One field of view of a urine filter membrane, 4× objective, 2028 × 1520 pixels.
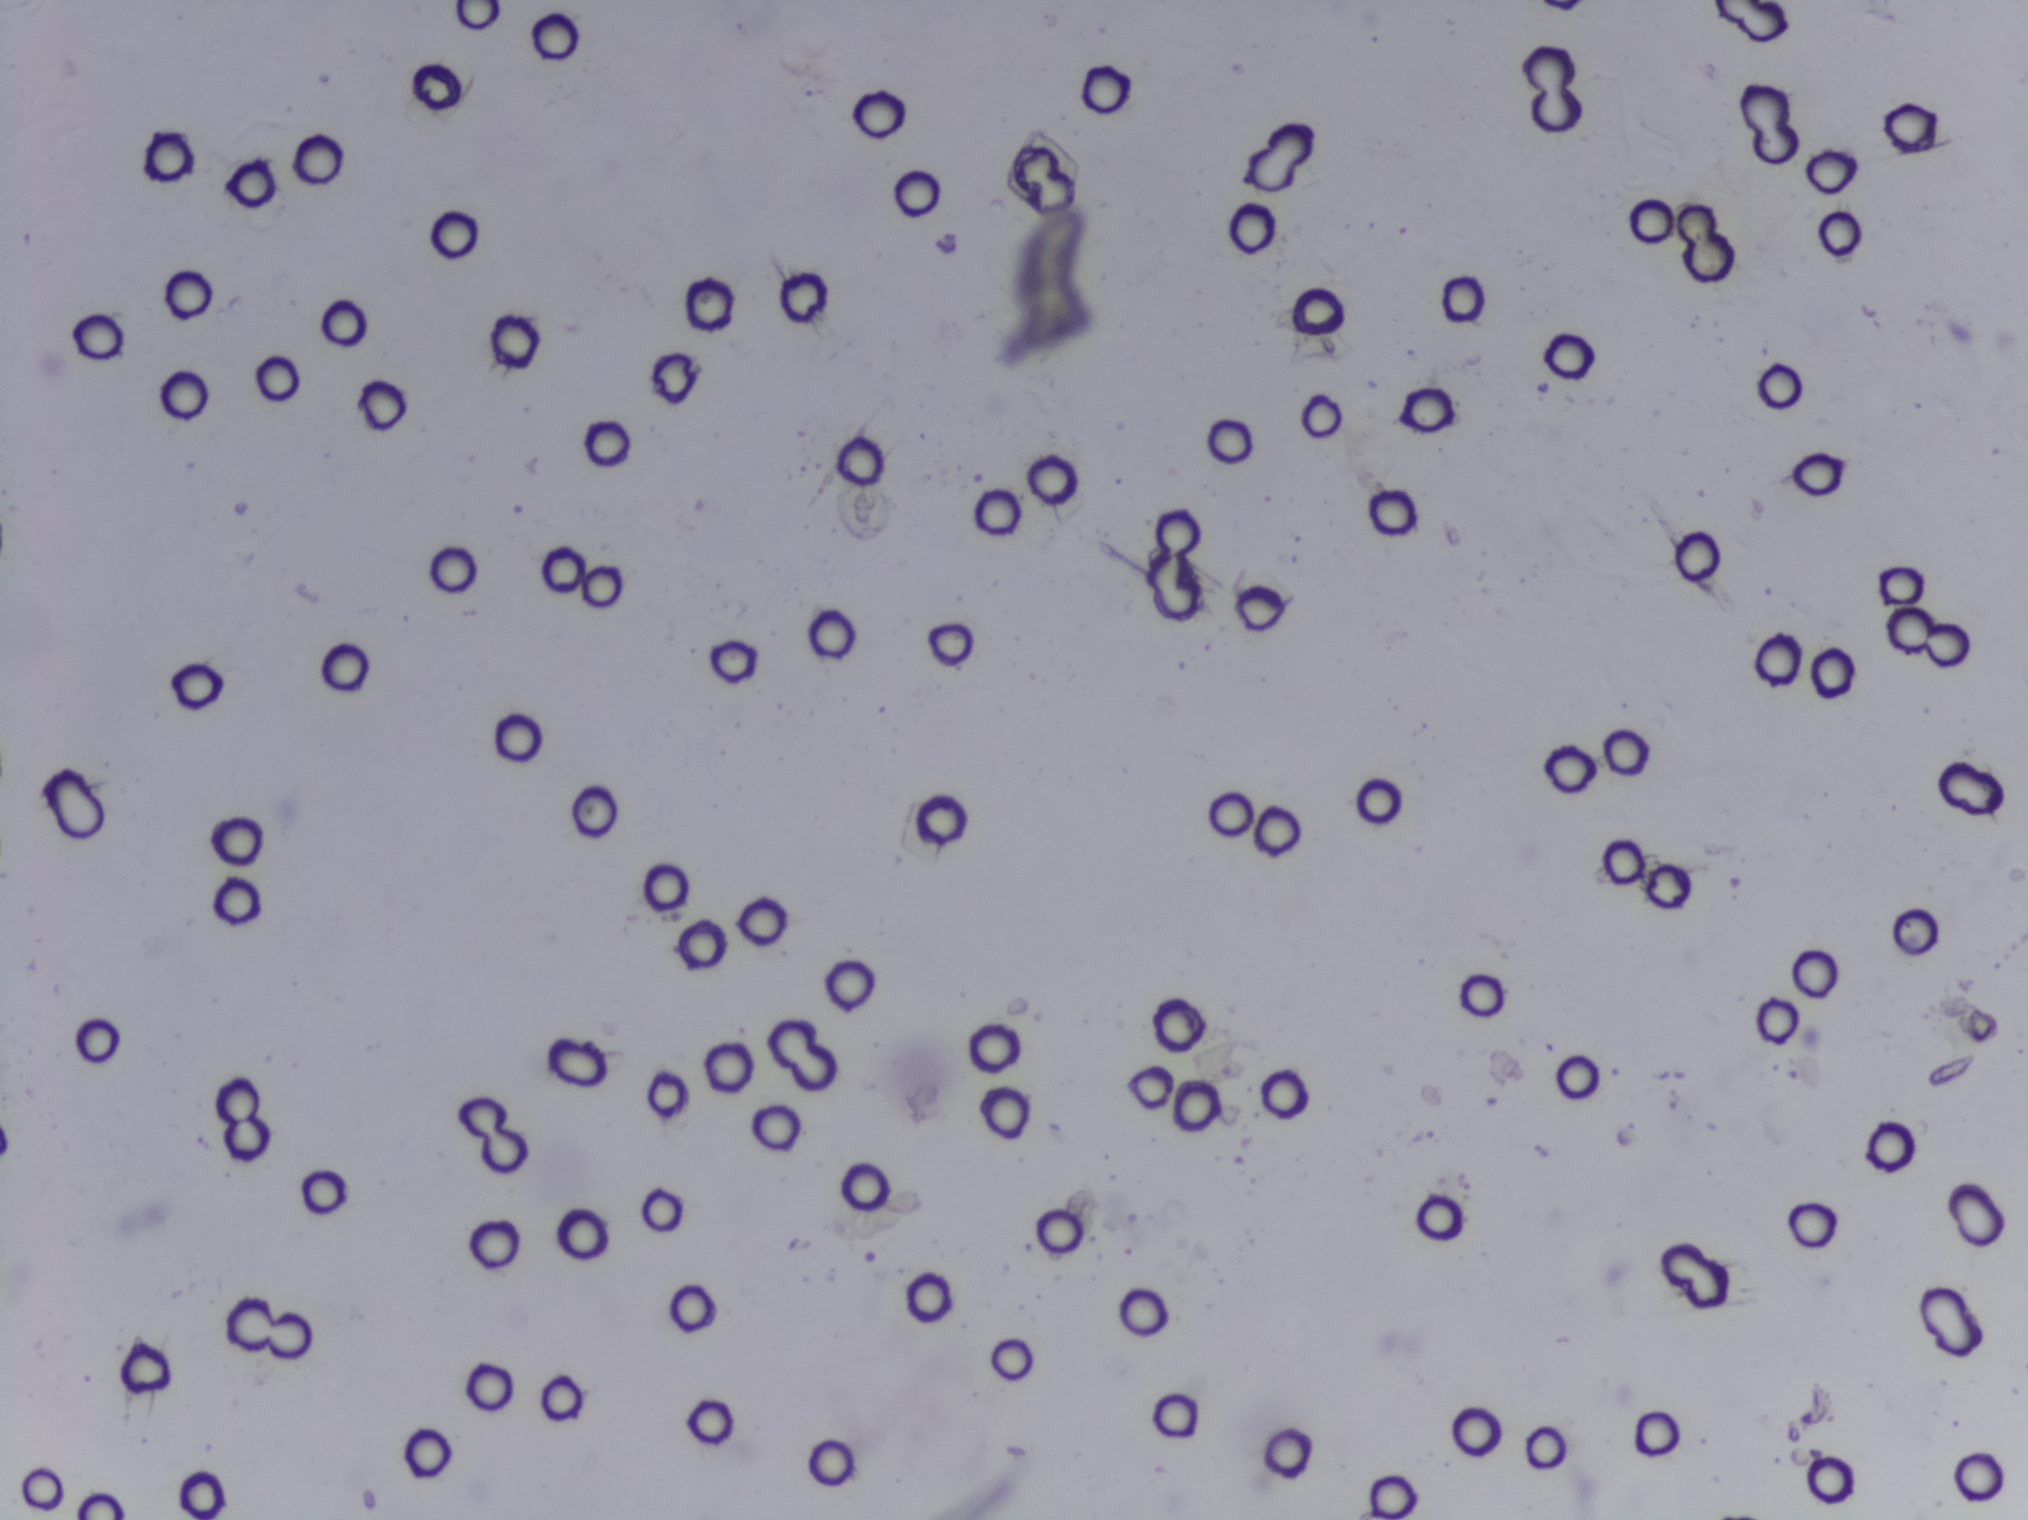
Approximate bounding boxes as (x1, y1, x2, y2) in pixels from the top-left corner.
The expert annotation marks no Schistosoma egg in this field of view.